Urine filter membrane photographed through a 4× microscope objective. The image covers about 1.5 × 1.1 mm of the membrane.
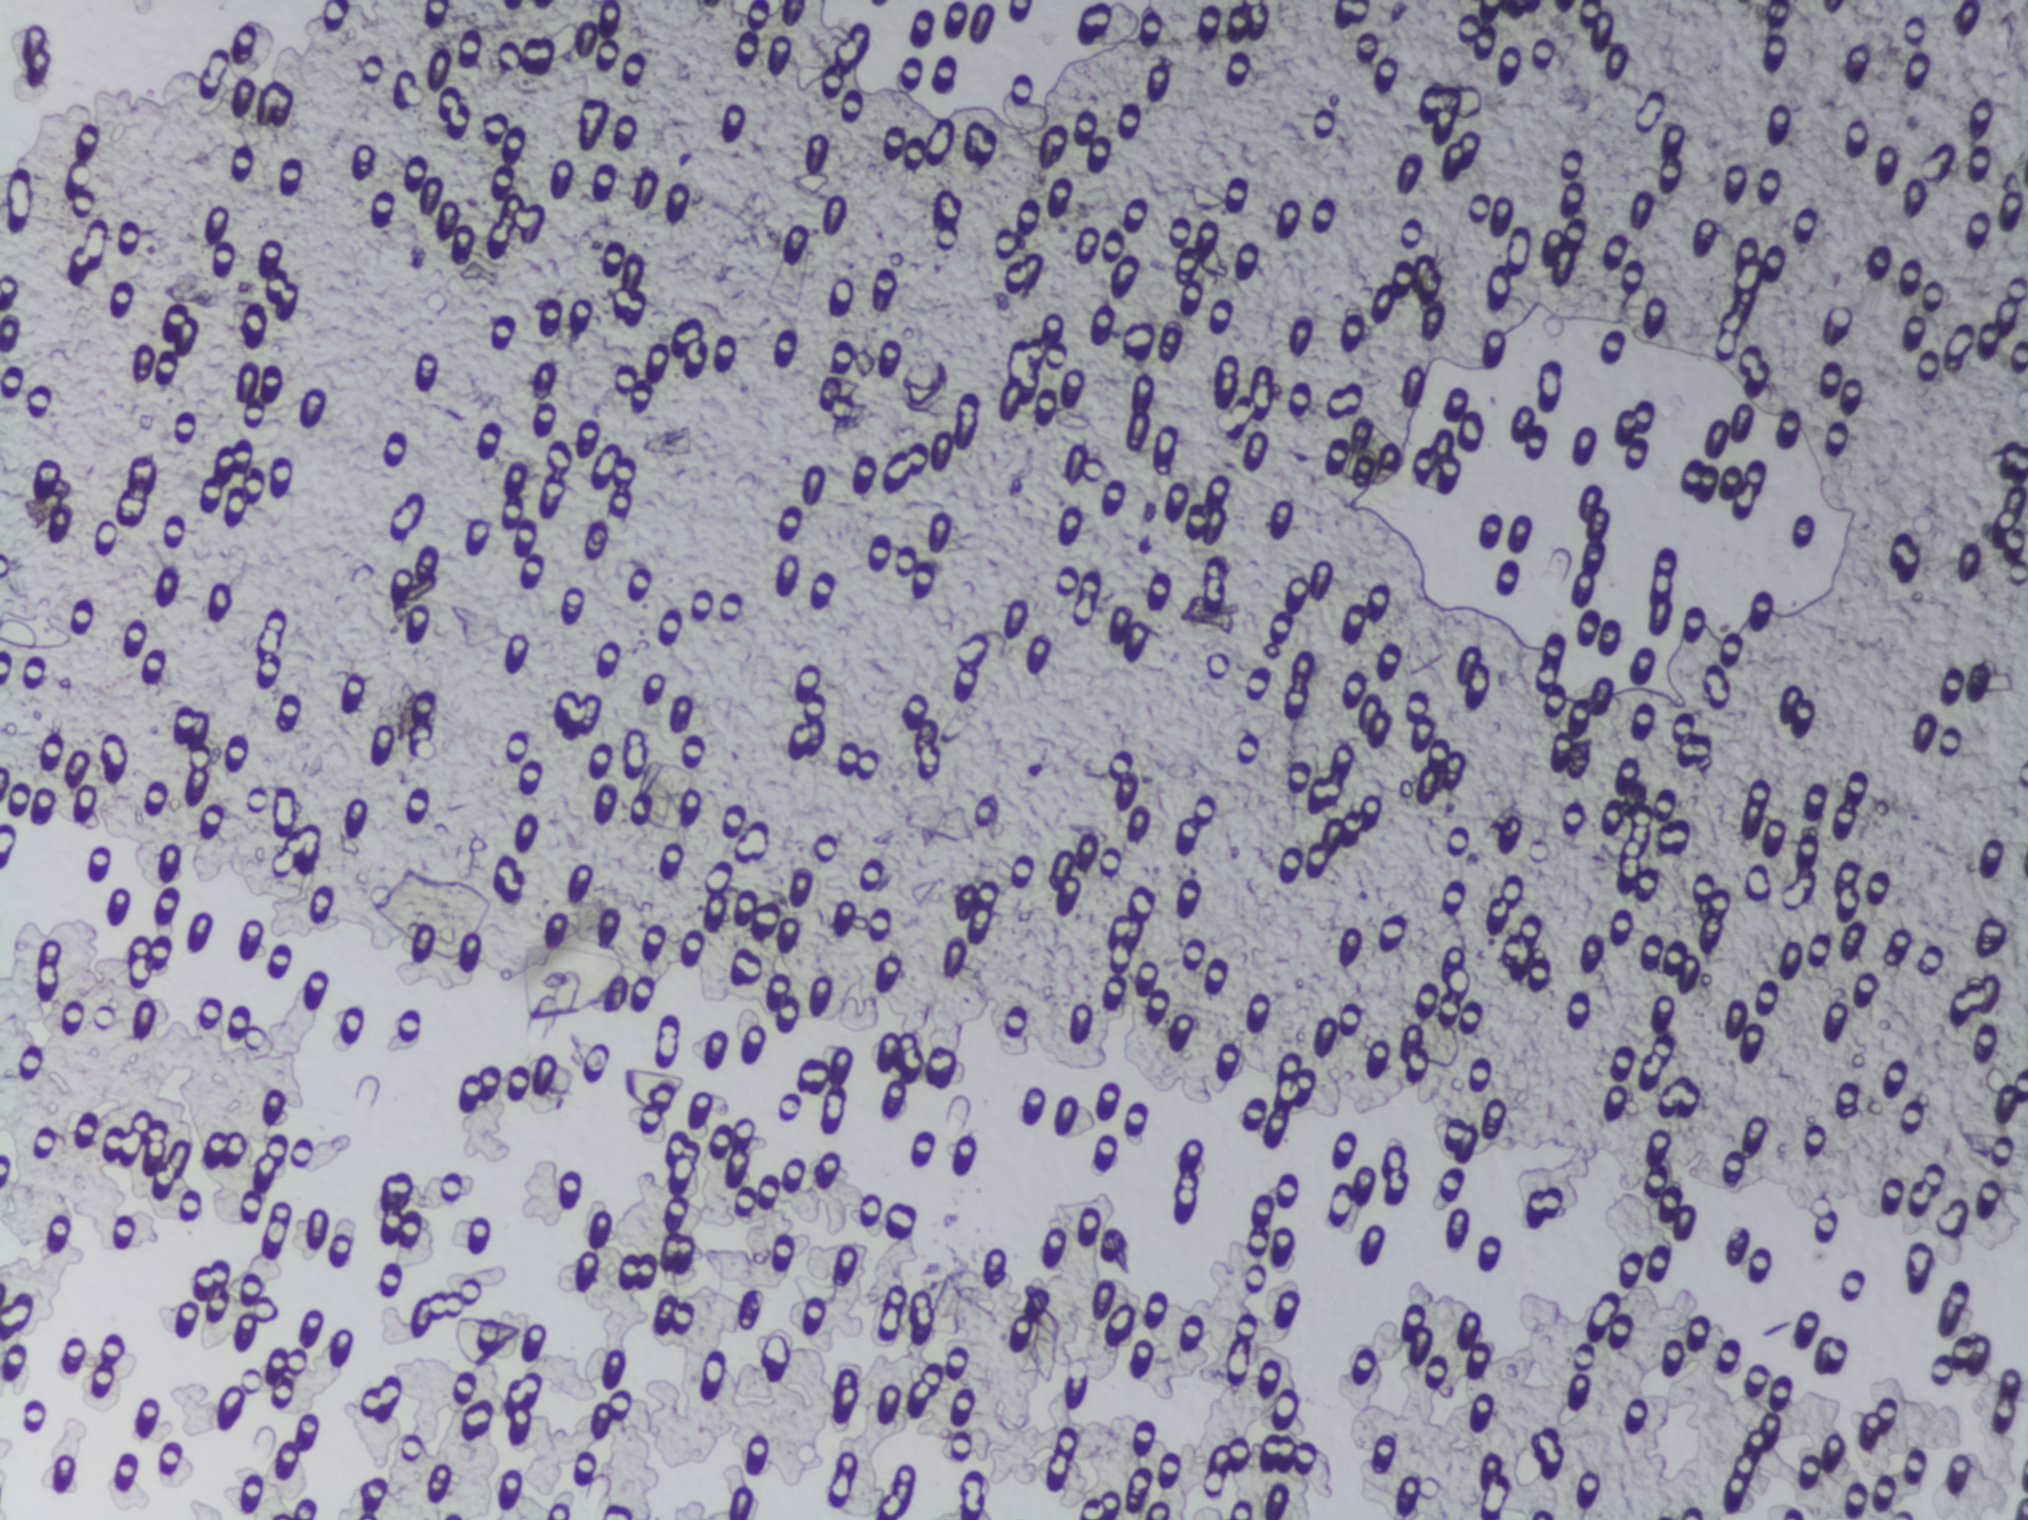
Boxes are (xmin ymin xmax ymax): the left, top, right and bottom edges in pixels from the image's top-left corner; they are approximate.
The expert annotation outlines no Schistosoma egg in this image.